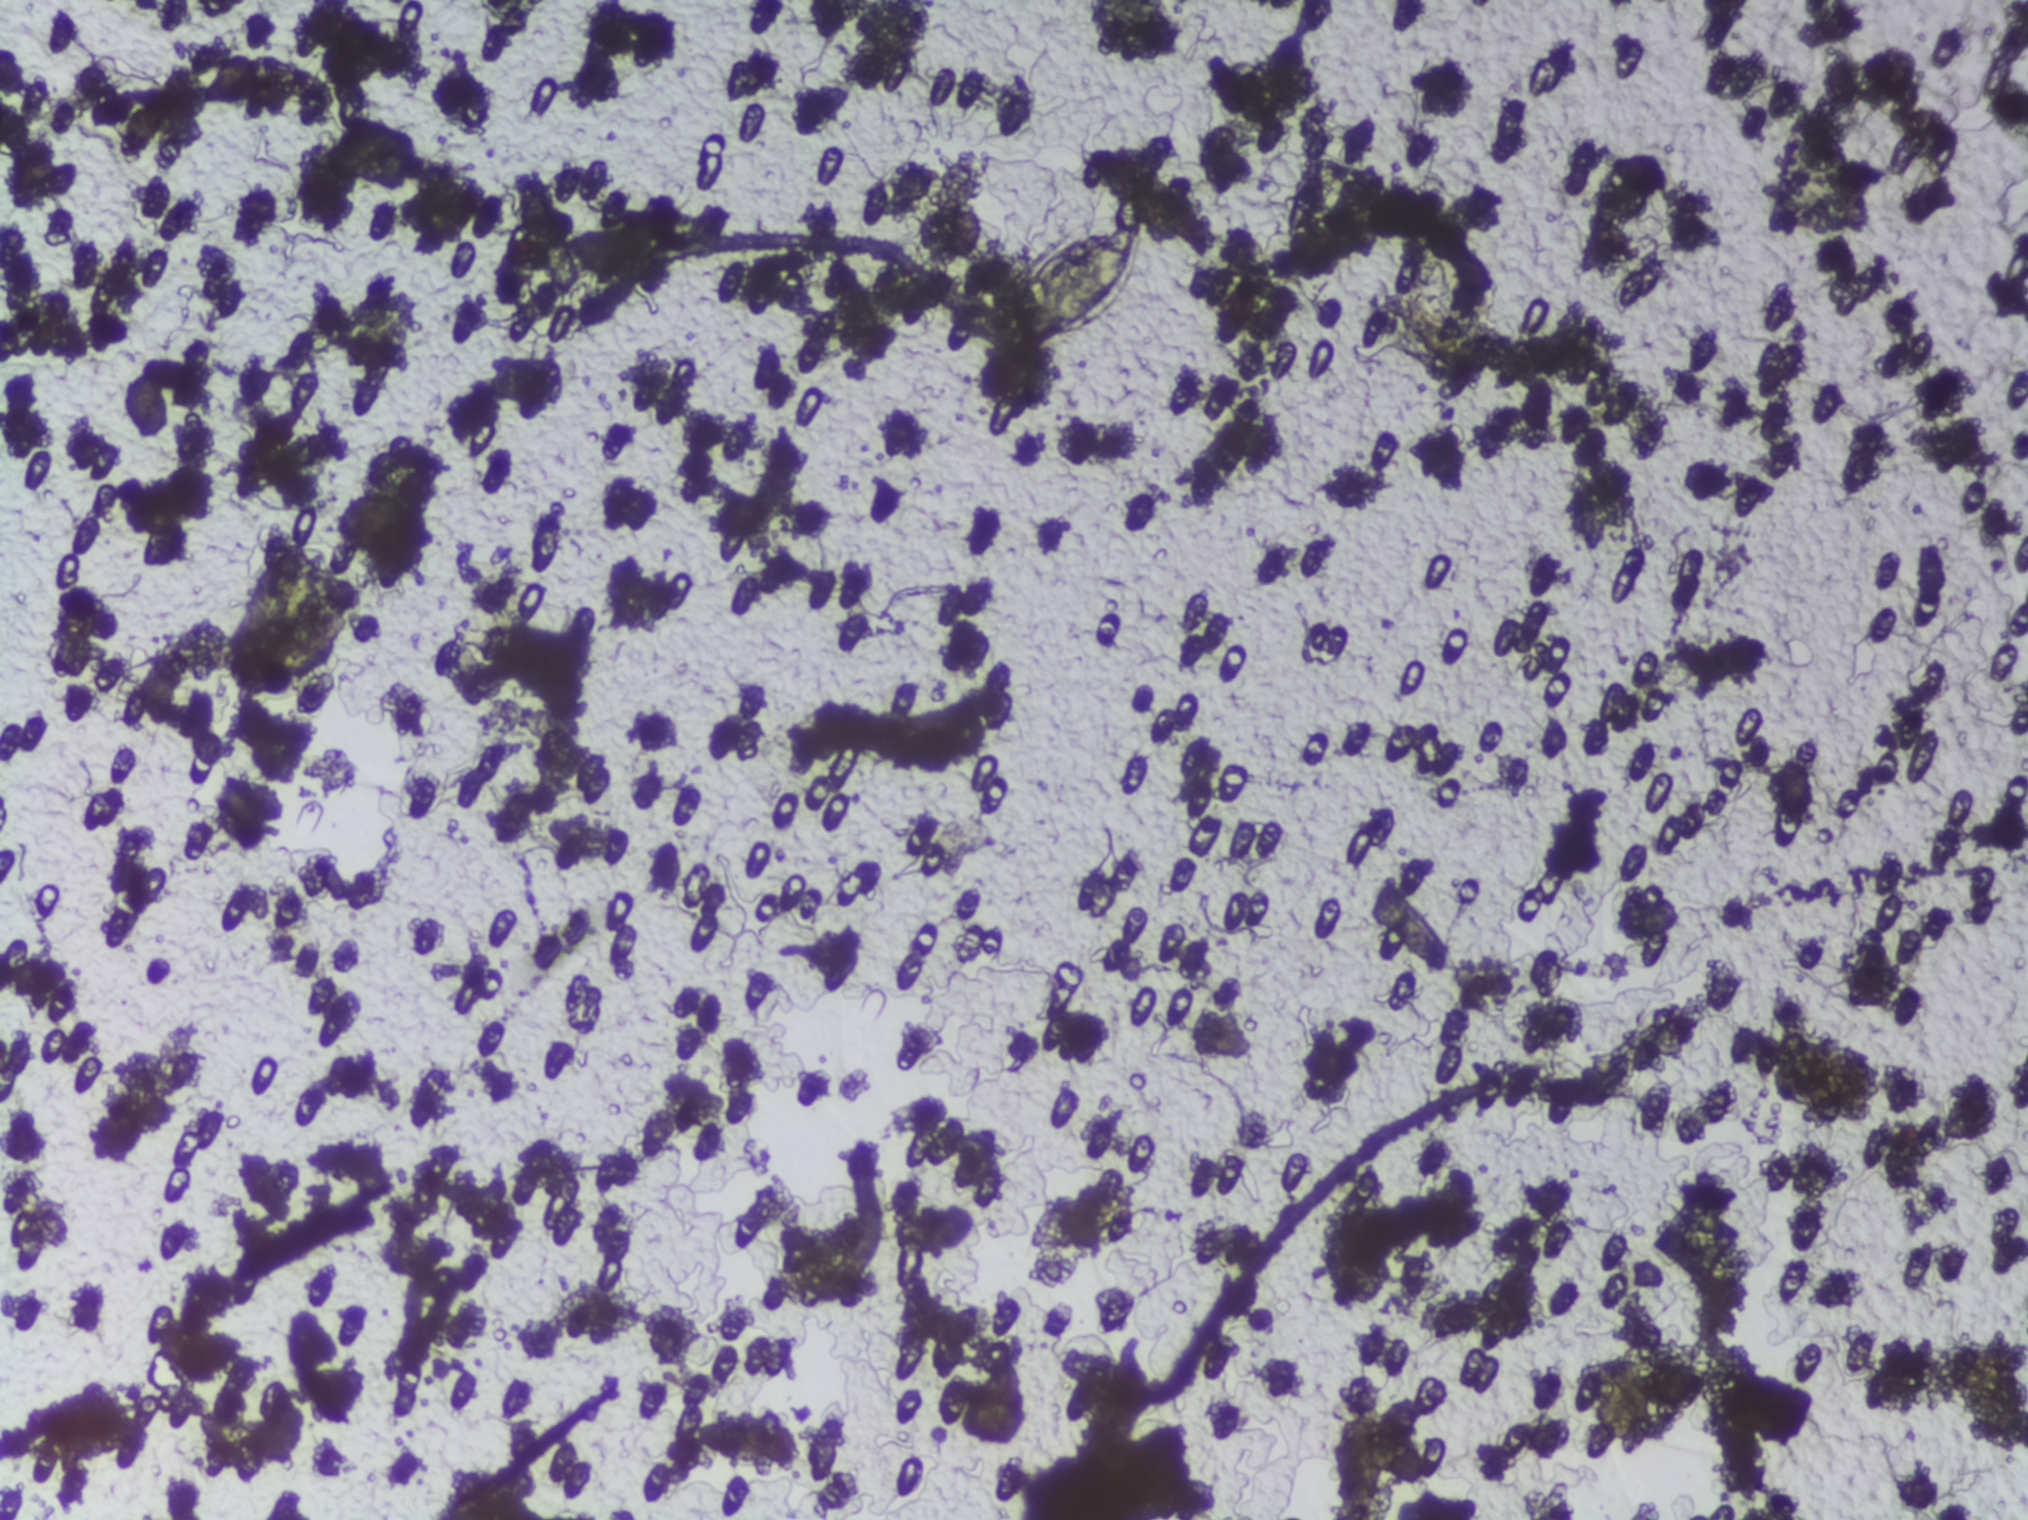
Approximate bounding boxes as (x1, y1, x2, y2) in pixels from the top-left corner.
Schistosoma eggs are outlined in the expert annotation at (1003, 210, 1137, 351). The marked pixels themselves, not the box around them, cover about 0.4% of the image. A single outlined area may contain several eggs.
Urine filtration membrane under a 4× objective, photographed by an automated digital microscope. Field of view: about 1.5 mm wide and 1.1 mm high.